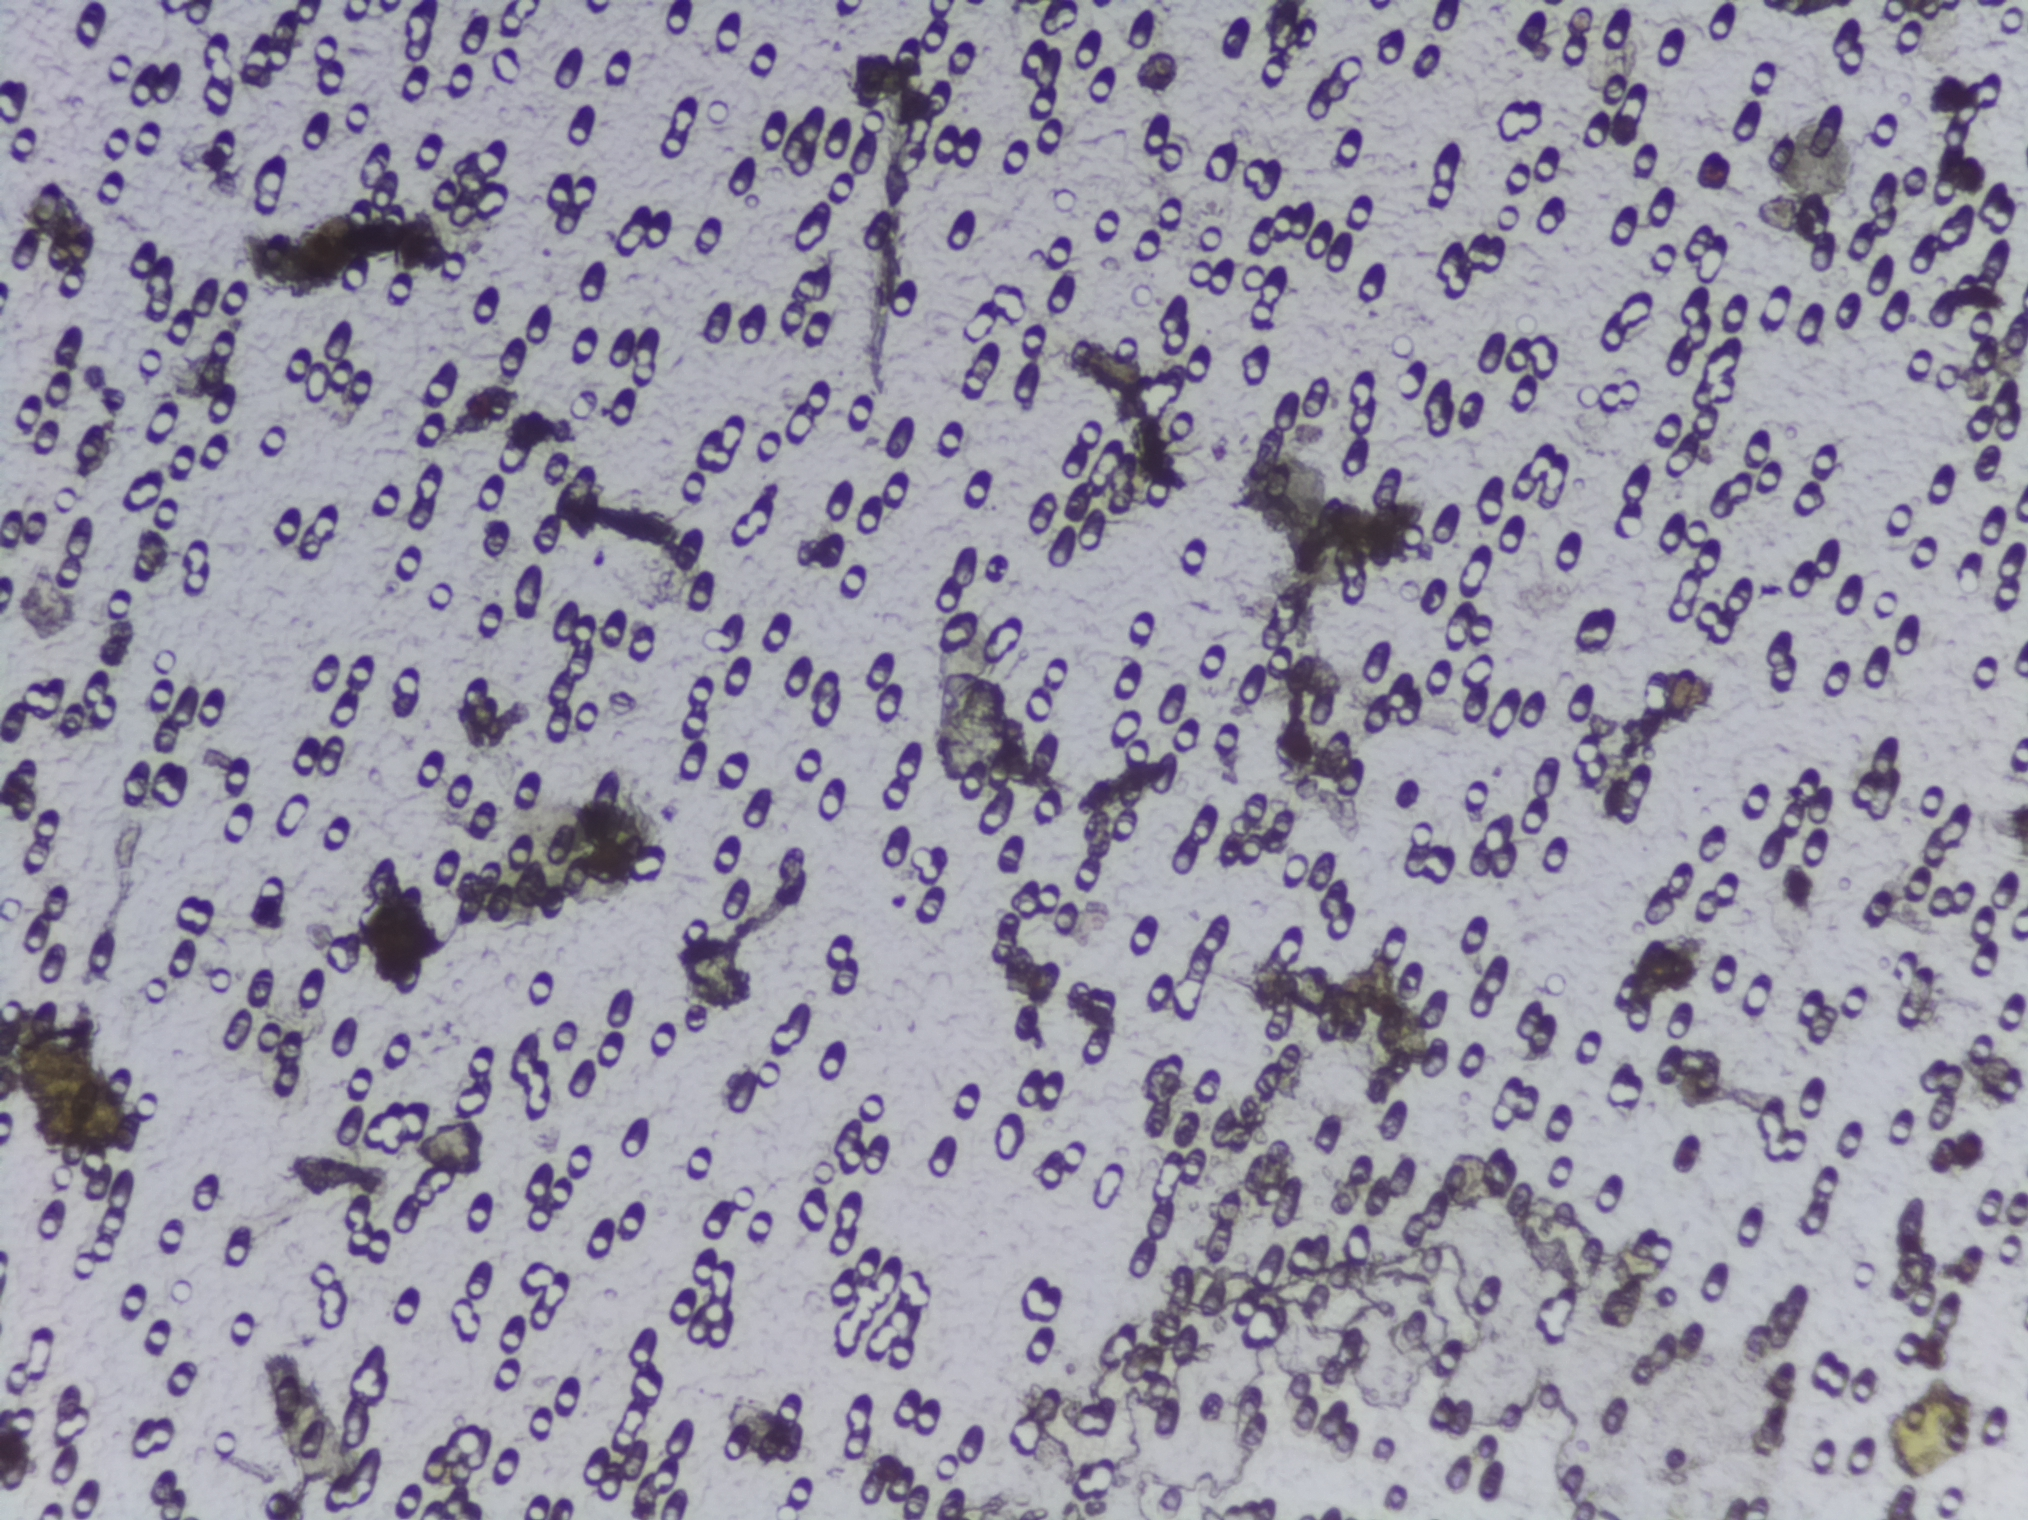
Photomicrograph of a urine filtration membrane, 4× objective.
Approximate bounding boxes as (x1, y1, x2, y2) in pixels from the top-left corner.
No area of this image was outlined as a Schistosoma egg.